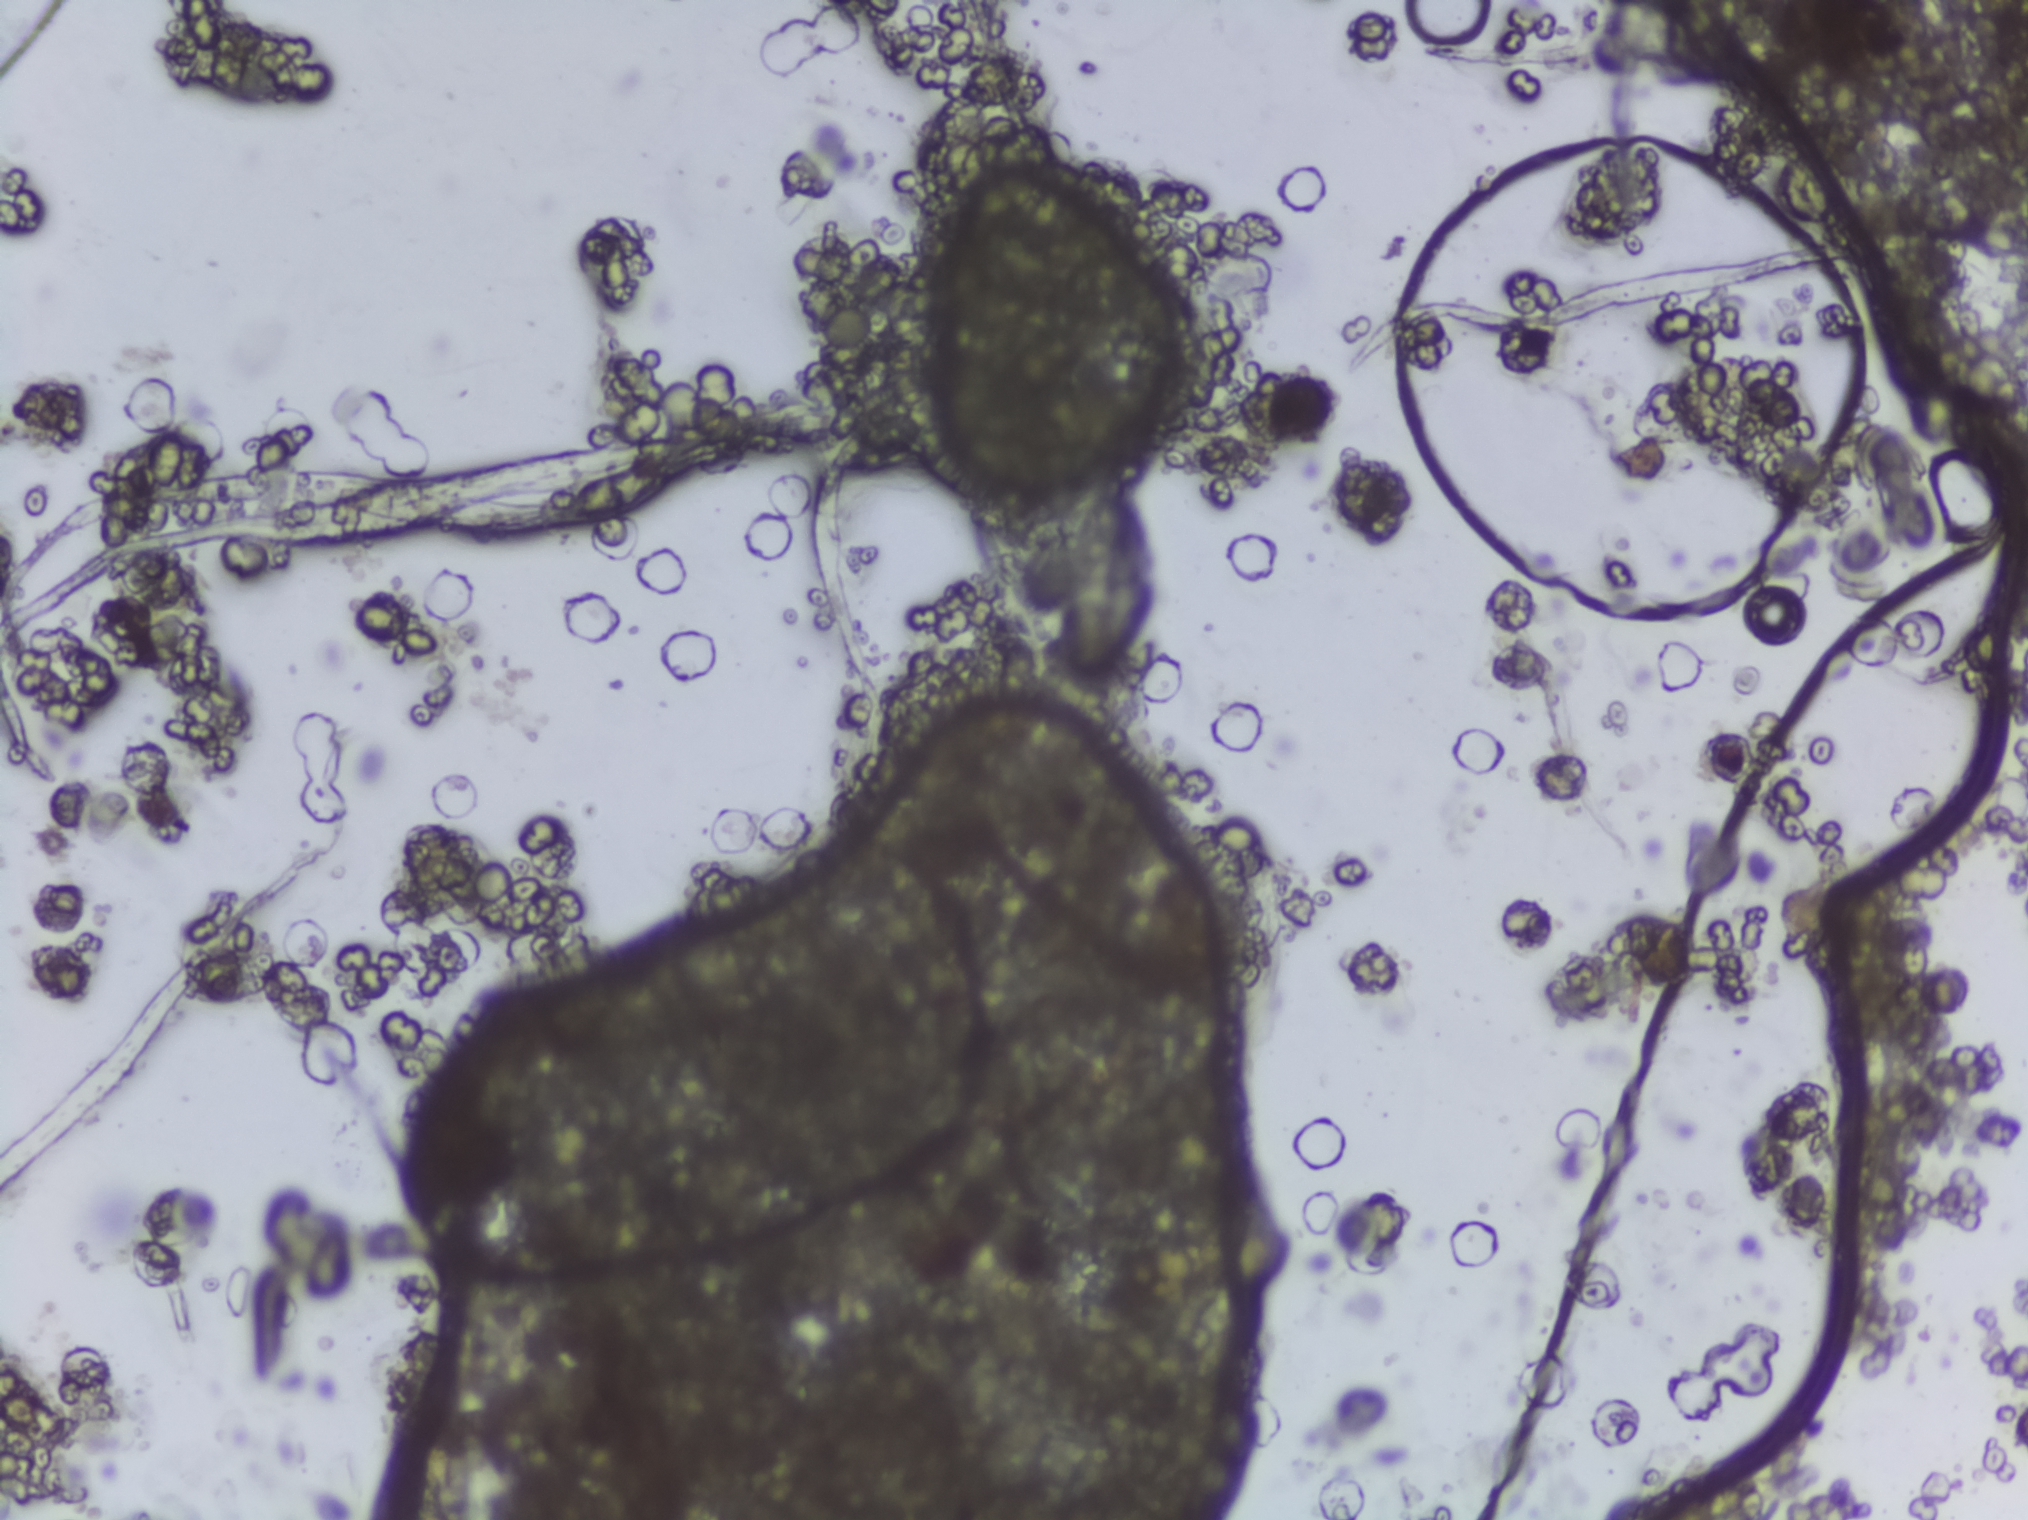
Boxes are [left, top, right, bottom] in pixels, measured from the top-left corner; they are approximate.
Schistosoma eggs: none outlined.
Microscope photograph (4× objective) of a membrane that a urine sample was filtered through.